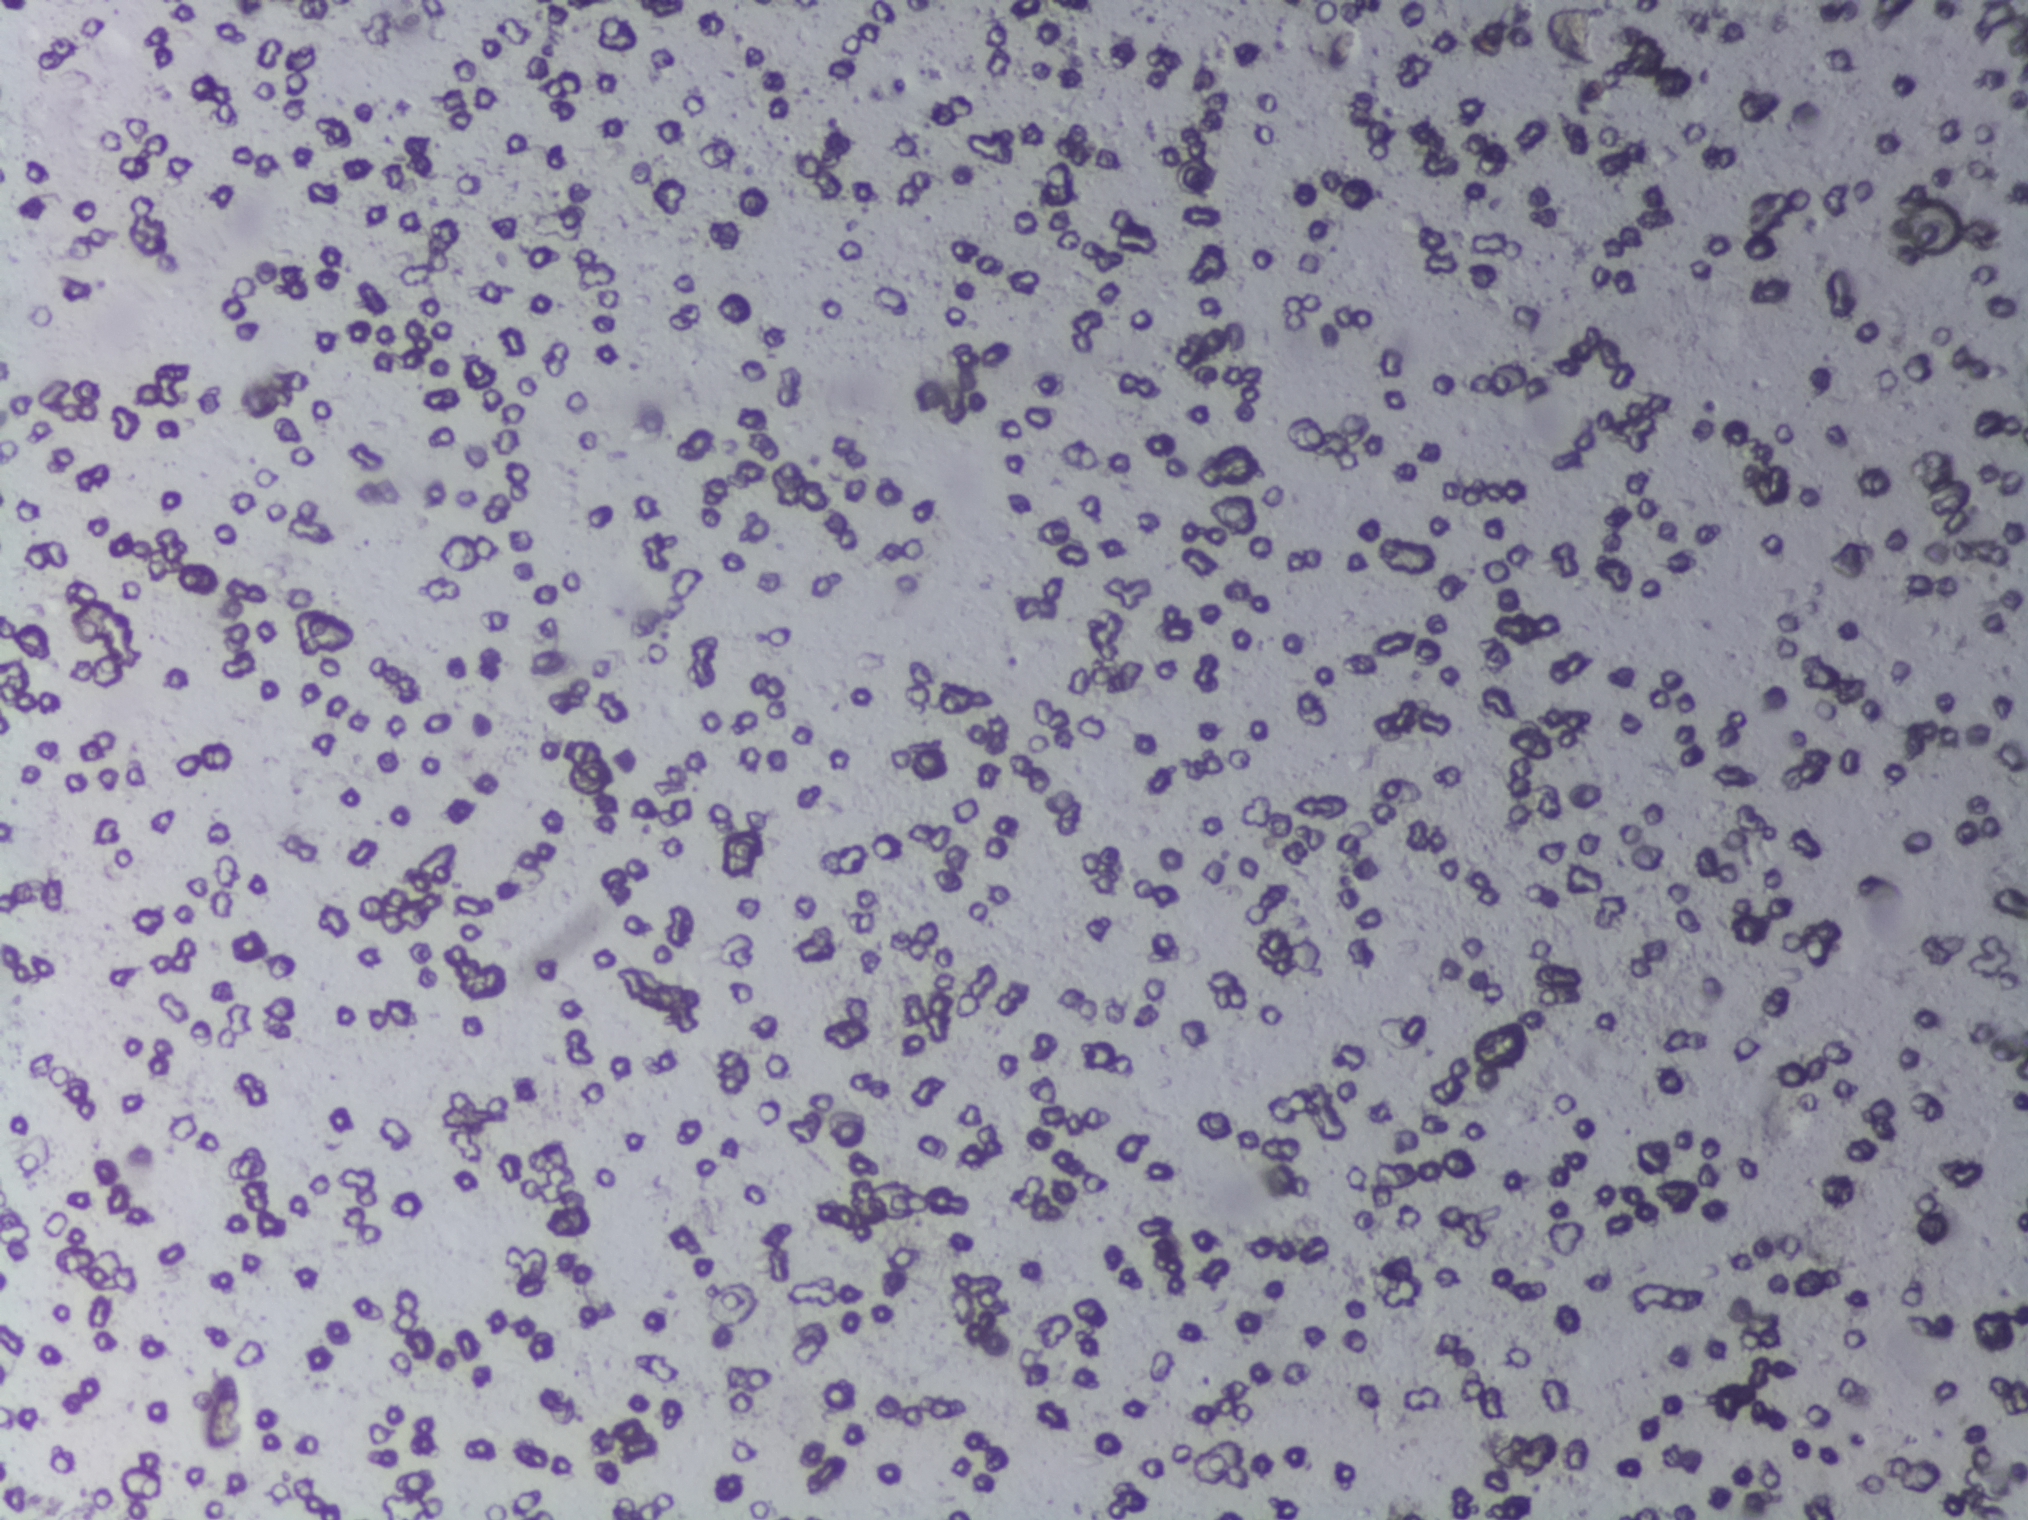
Urine filter membrane photographed through a 4× microscope objective.
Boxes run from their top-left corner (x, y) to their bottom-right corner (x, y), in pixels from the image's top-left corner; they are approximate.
The expert annotation outlines no Schistosoma egg in this image.